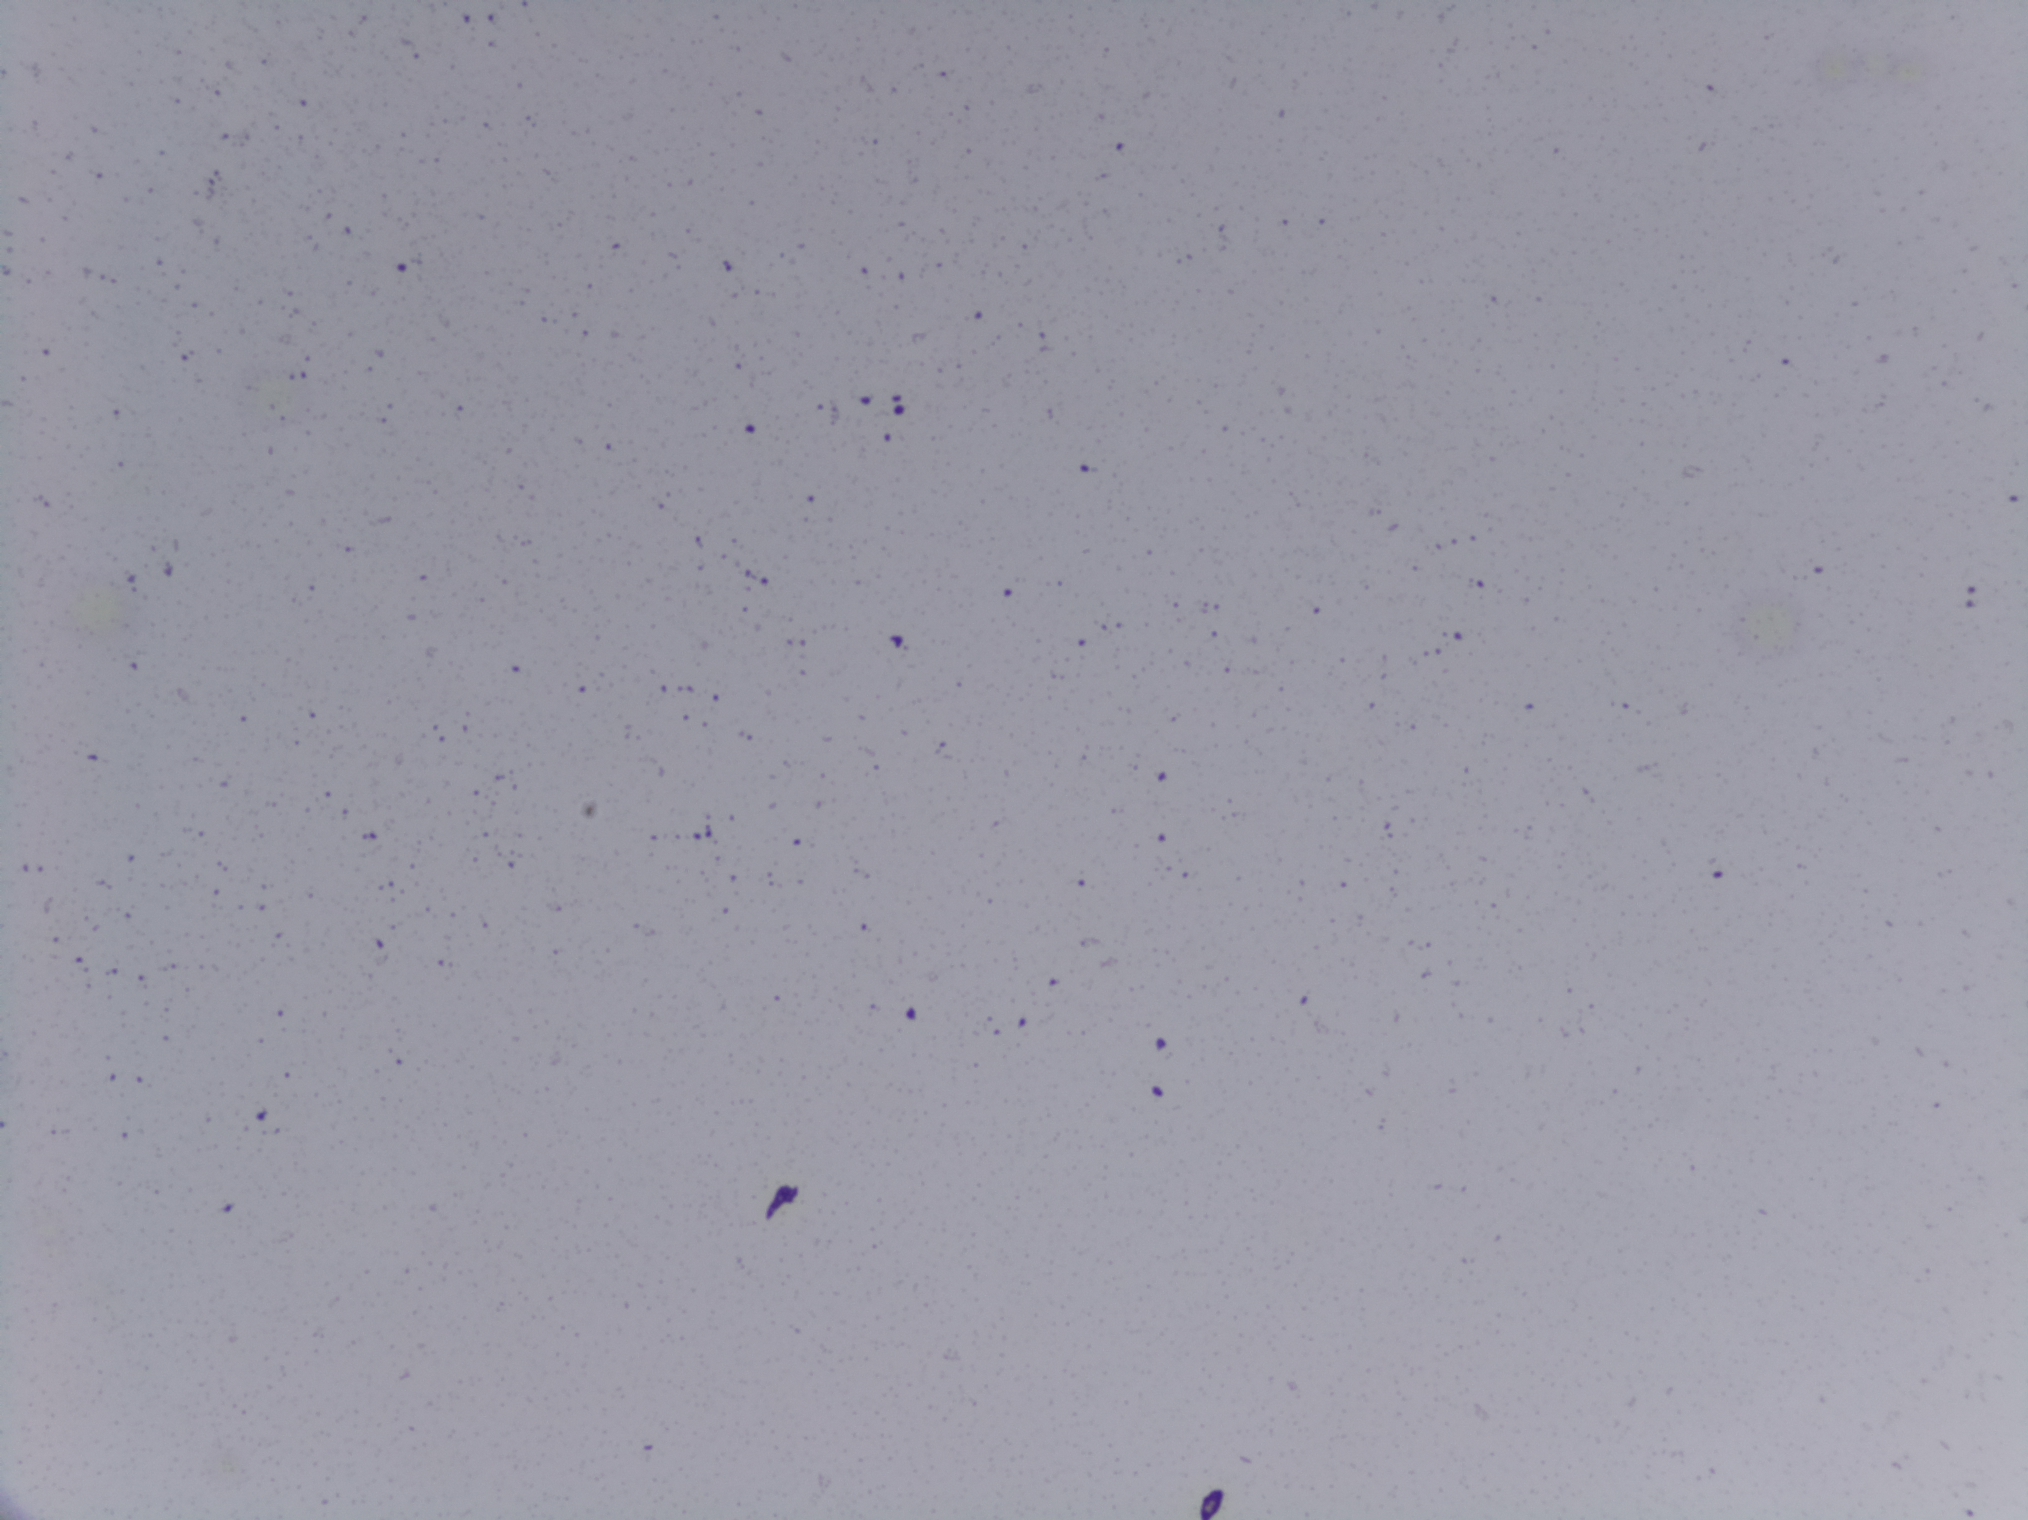
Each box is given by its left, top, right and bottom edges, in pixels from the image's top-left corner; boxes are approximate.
Schistosoma eggs: none outlined.
Microscope photograph (4× objective) of a membrane that a urine sample was filtered through.